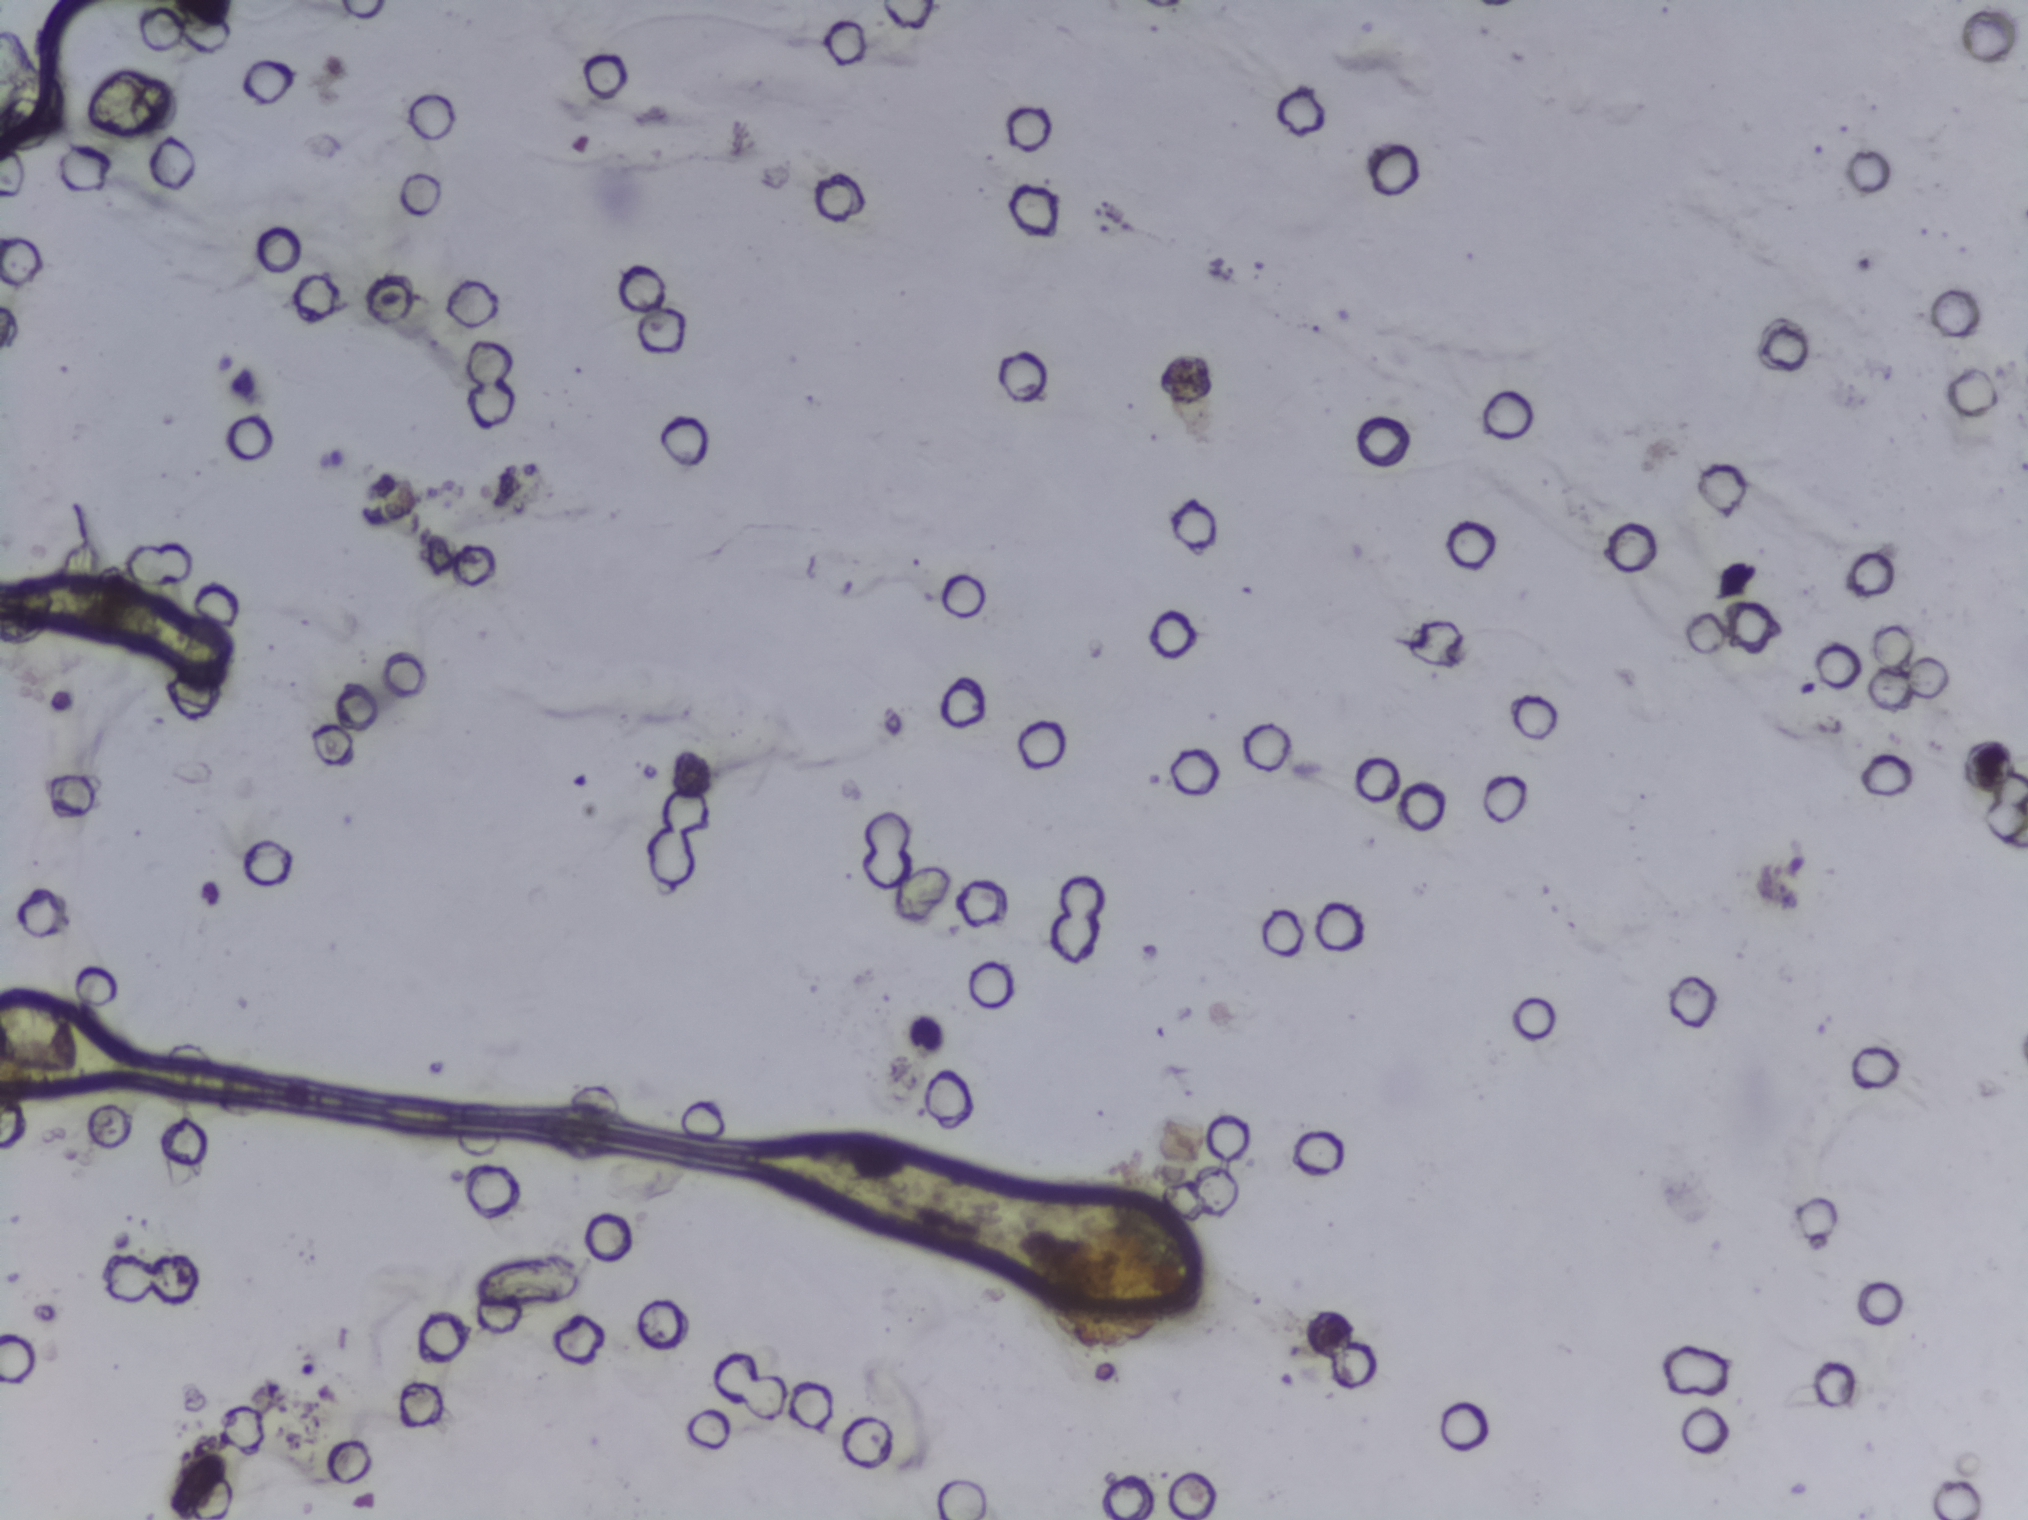
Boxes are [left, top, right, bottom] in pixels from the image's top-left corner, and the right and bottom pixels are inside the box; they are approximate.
The expert annotation marks no Schistosoma egg in this field of view.
Urine filtration membrane under a 4× objective, photographed by an automated digital microscope.